Urine filtration membrane under a 4× objective, photographed by an automated digital microscope. The field of view is about 1.5 mm × 1.1 mm.
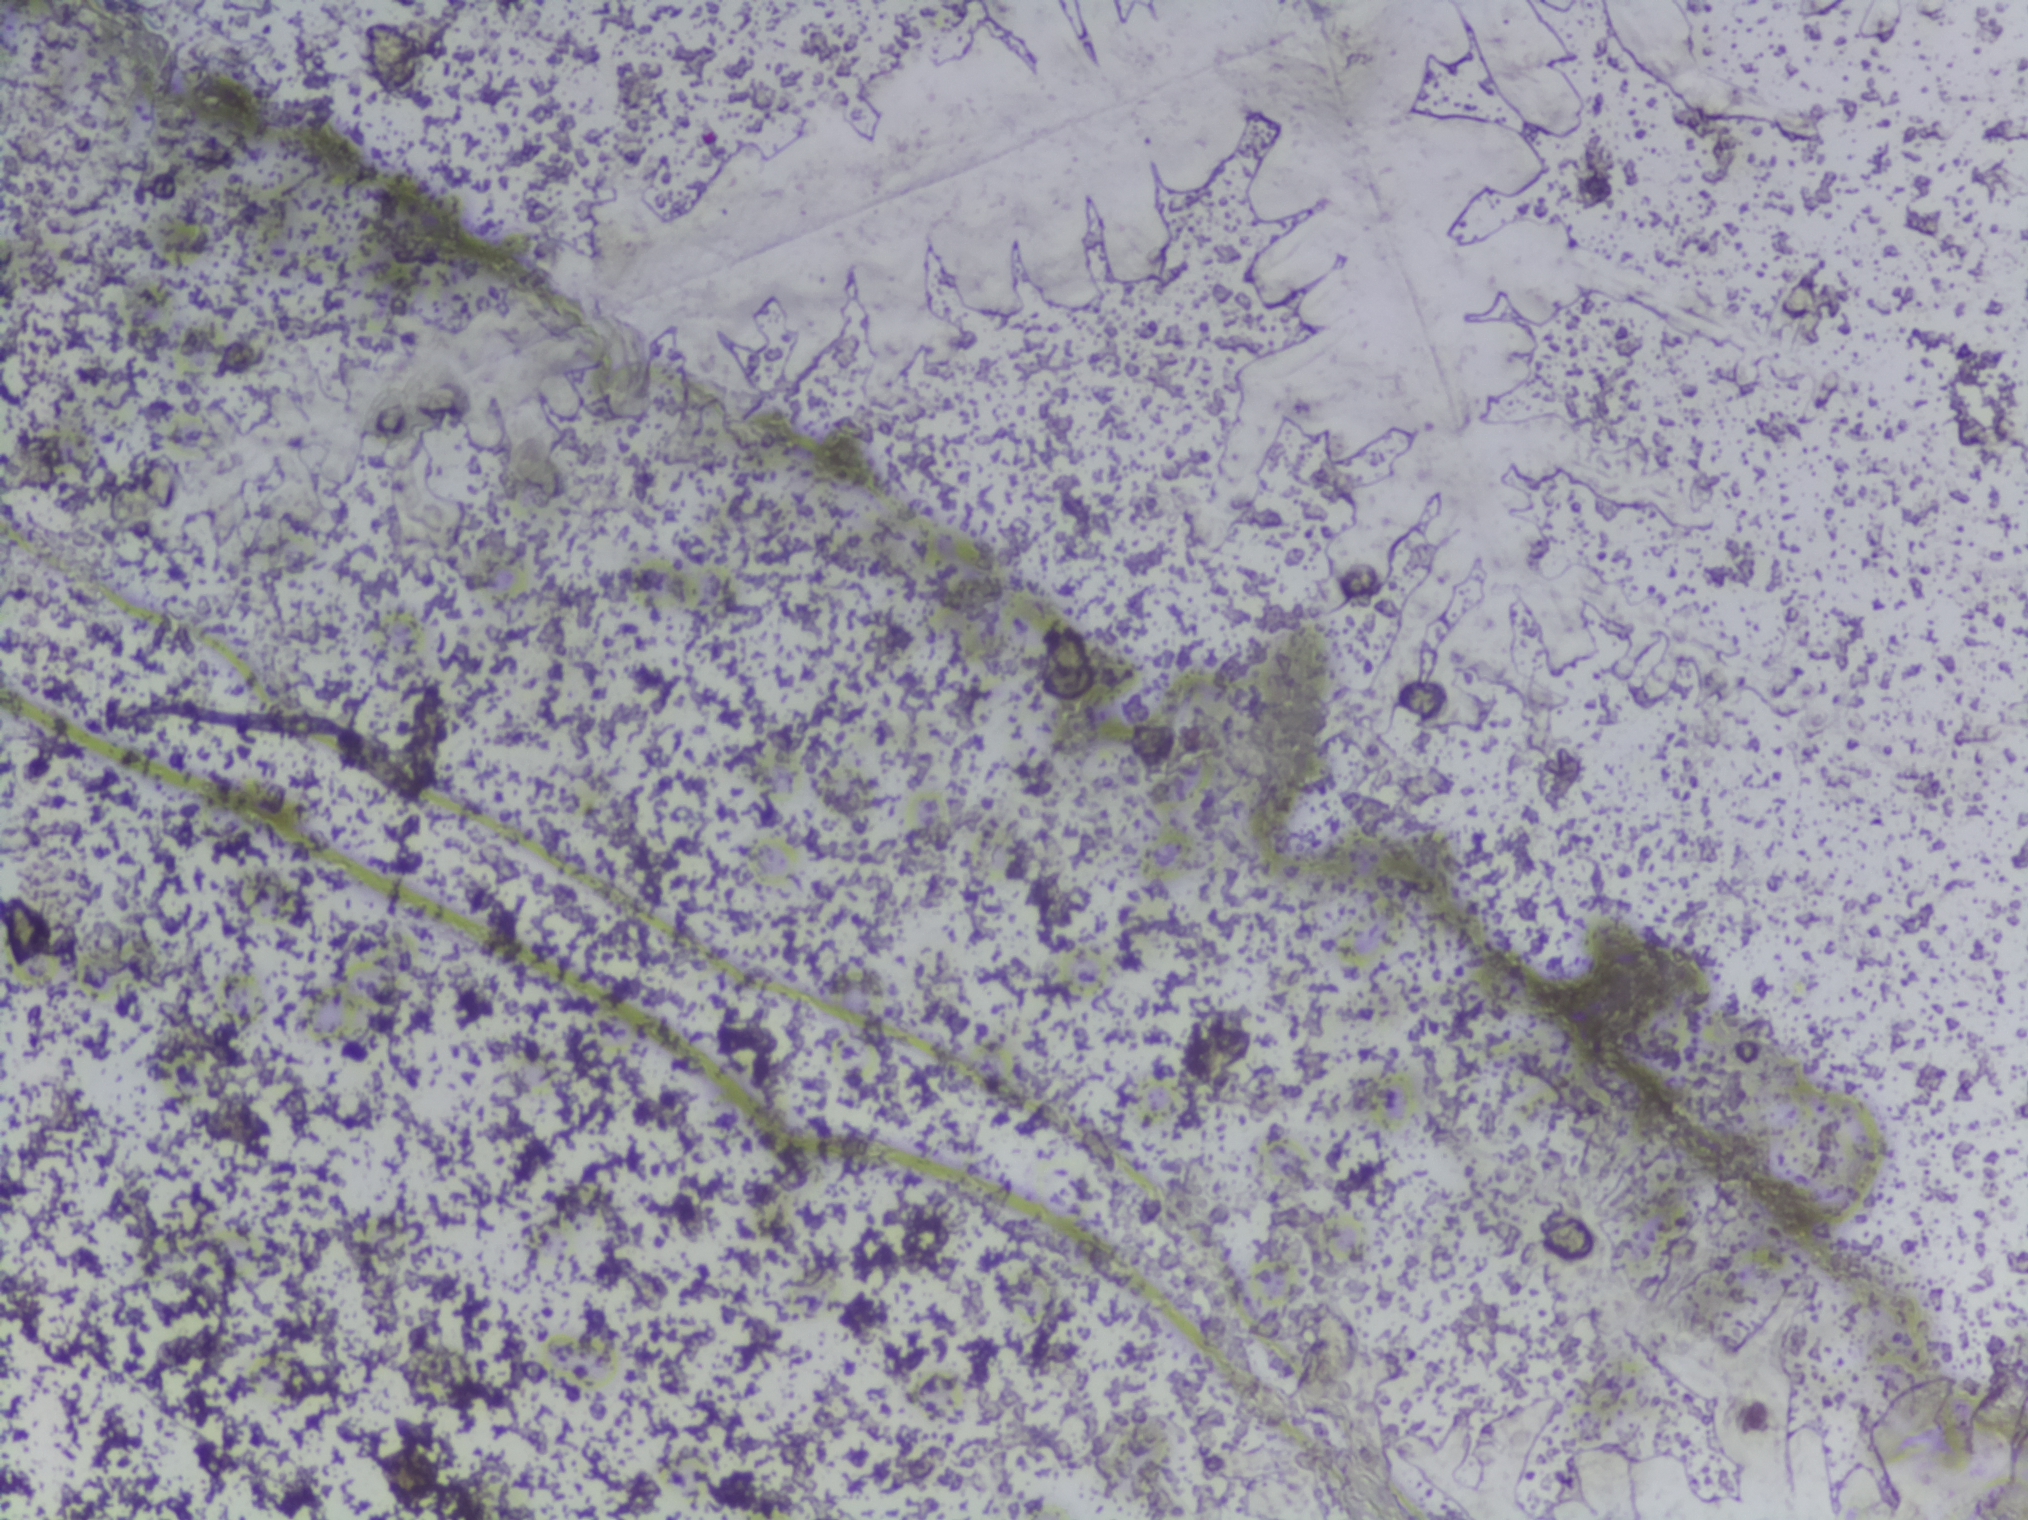
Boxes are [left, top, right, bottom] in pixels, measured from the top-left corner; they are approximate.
The expert annotation outlines no Schistosoma egg in this image.